Photograph from an automated digital microscope: urine filter membrane, 4× objective.
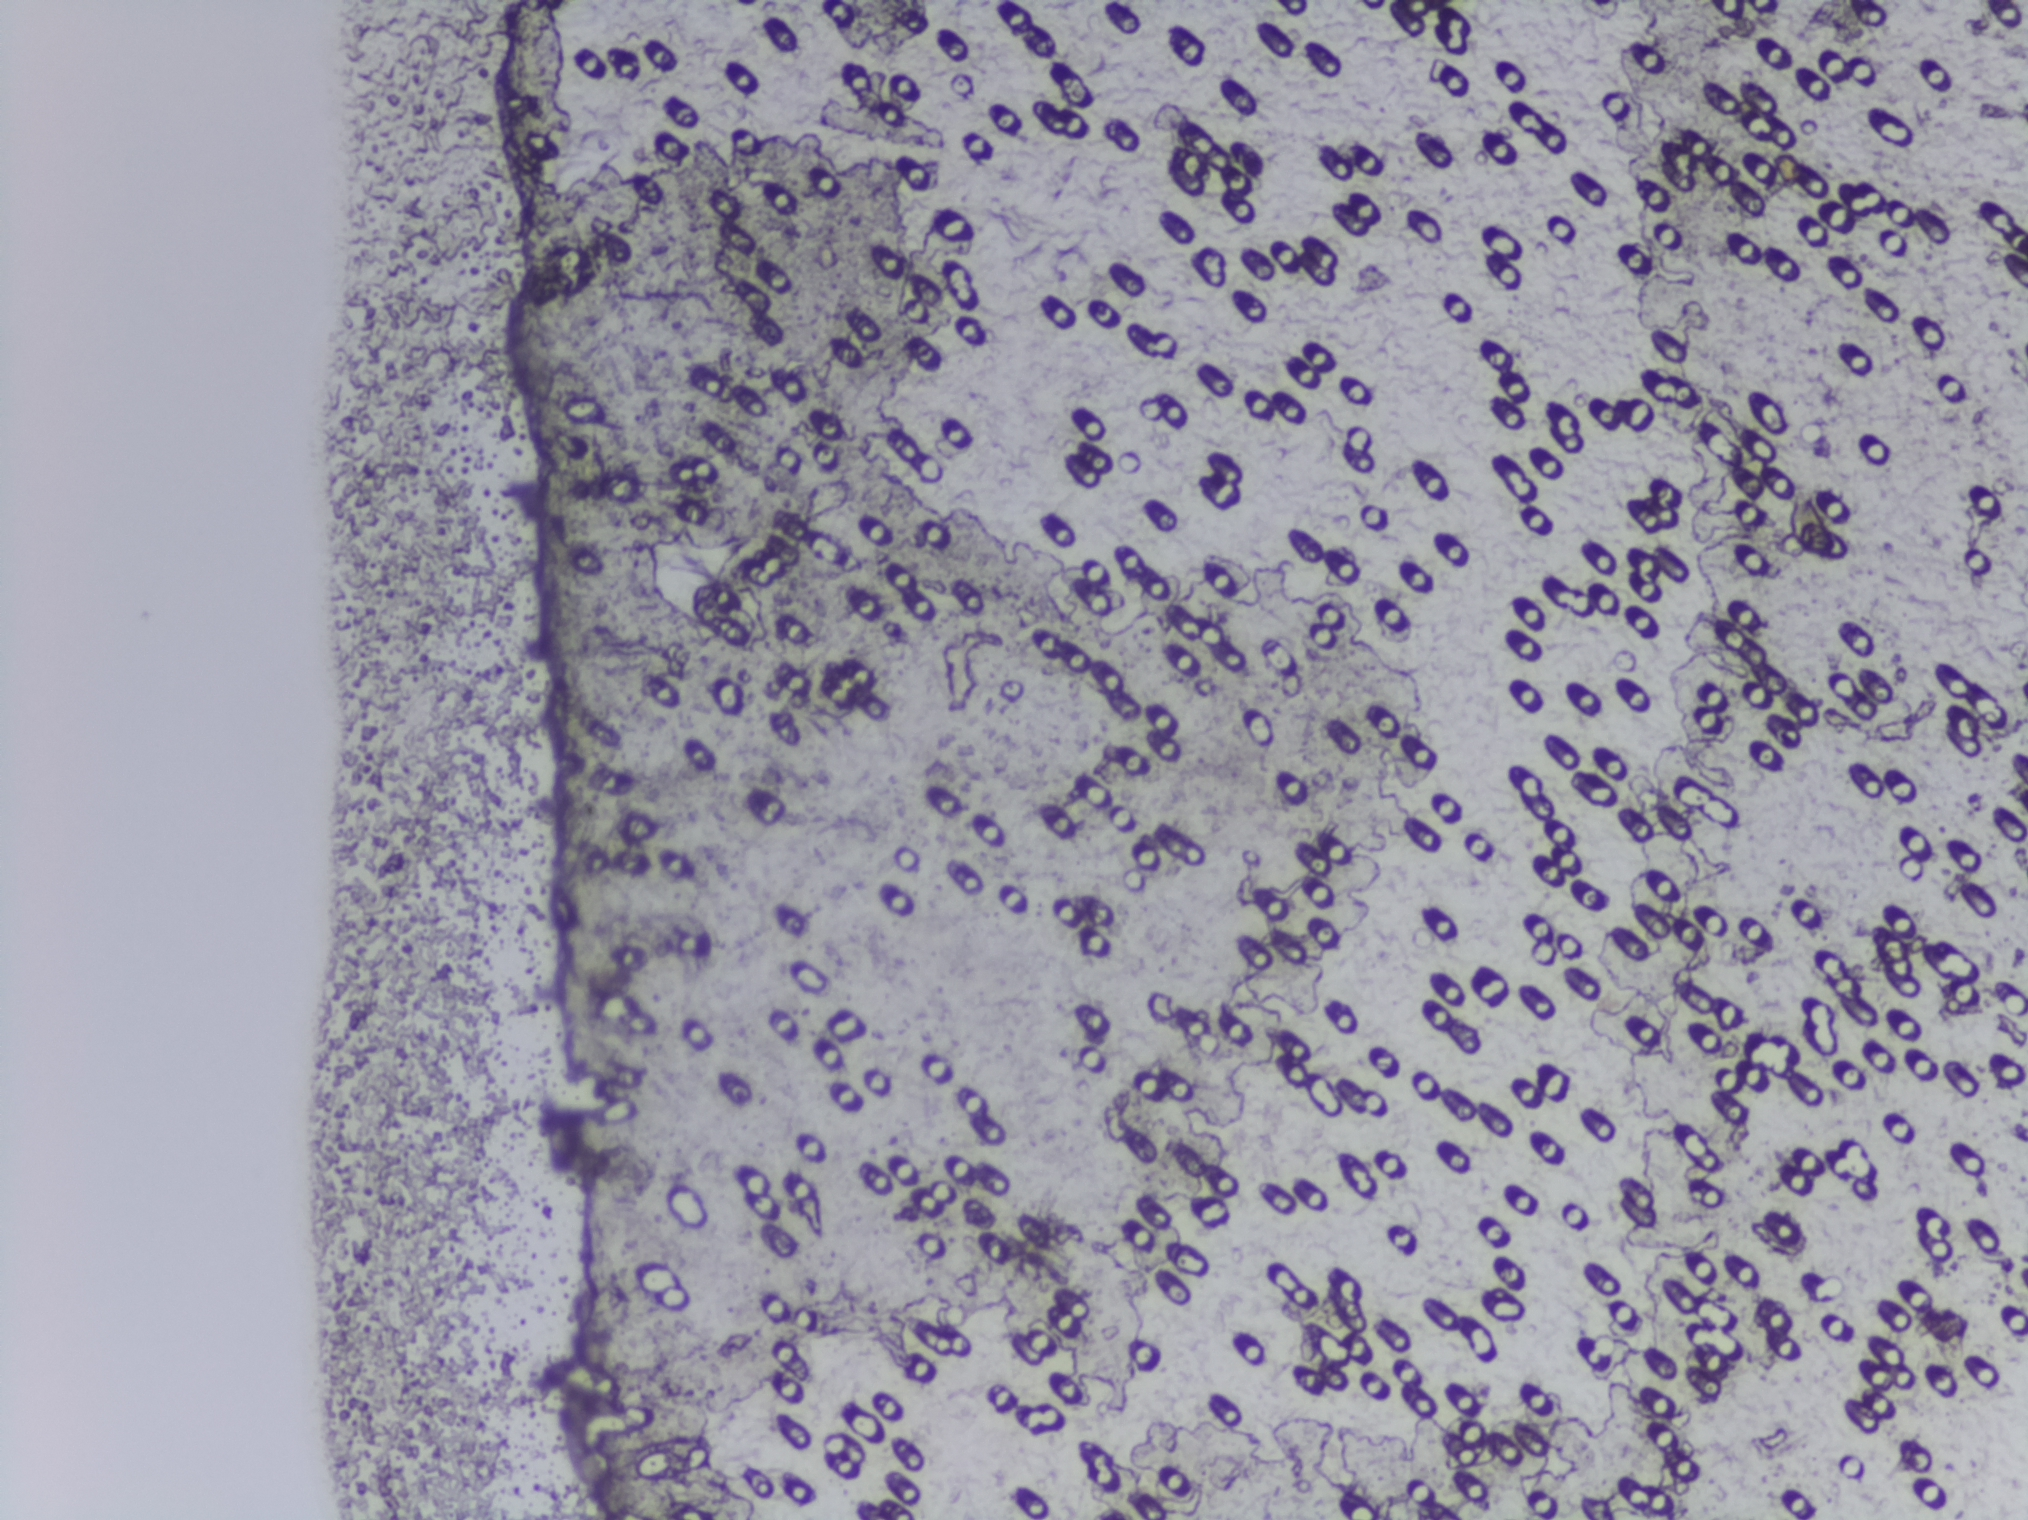
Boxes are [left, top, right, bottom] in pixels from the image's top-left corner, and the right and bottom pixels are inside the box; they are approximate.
The expert annotation outlines no Schistosoma egg in this image.